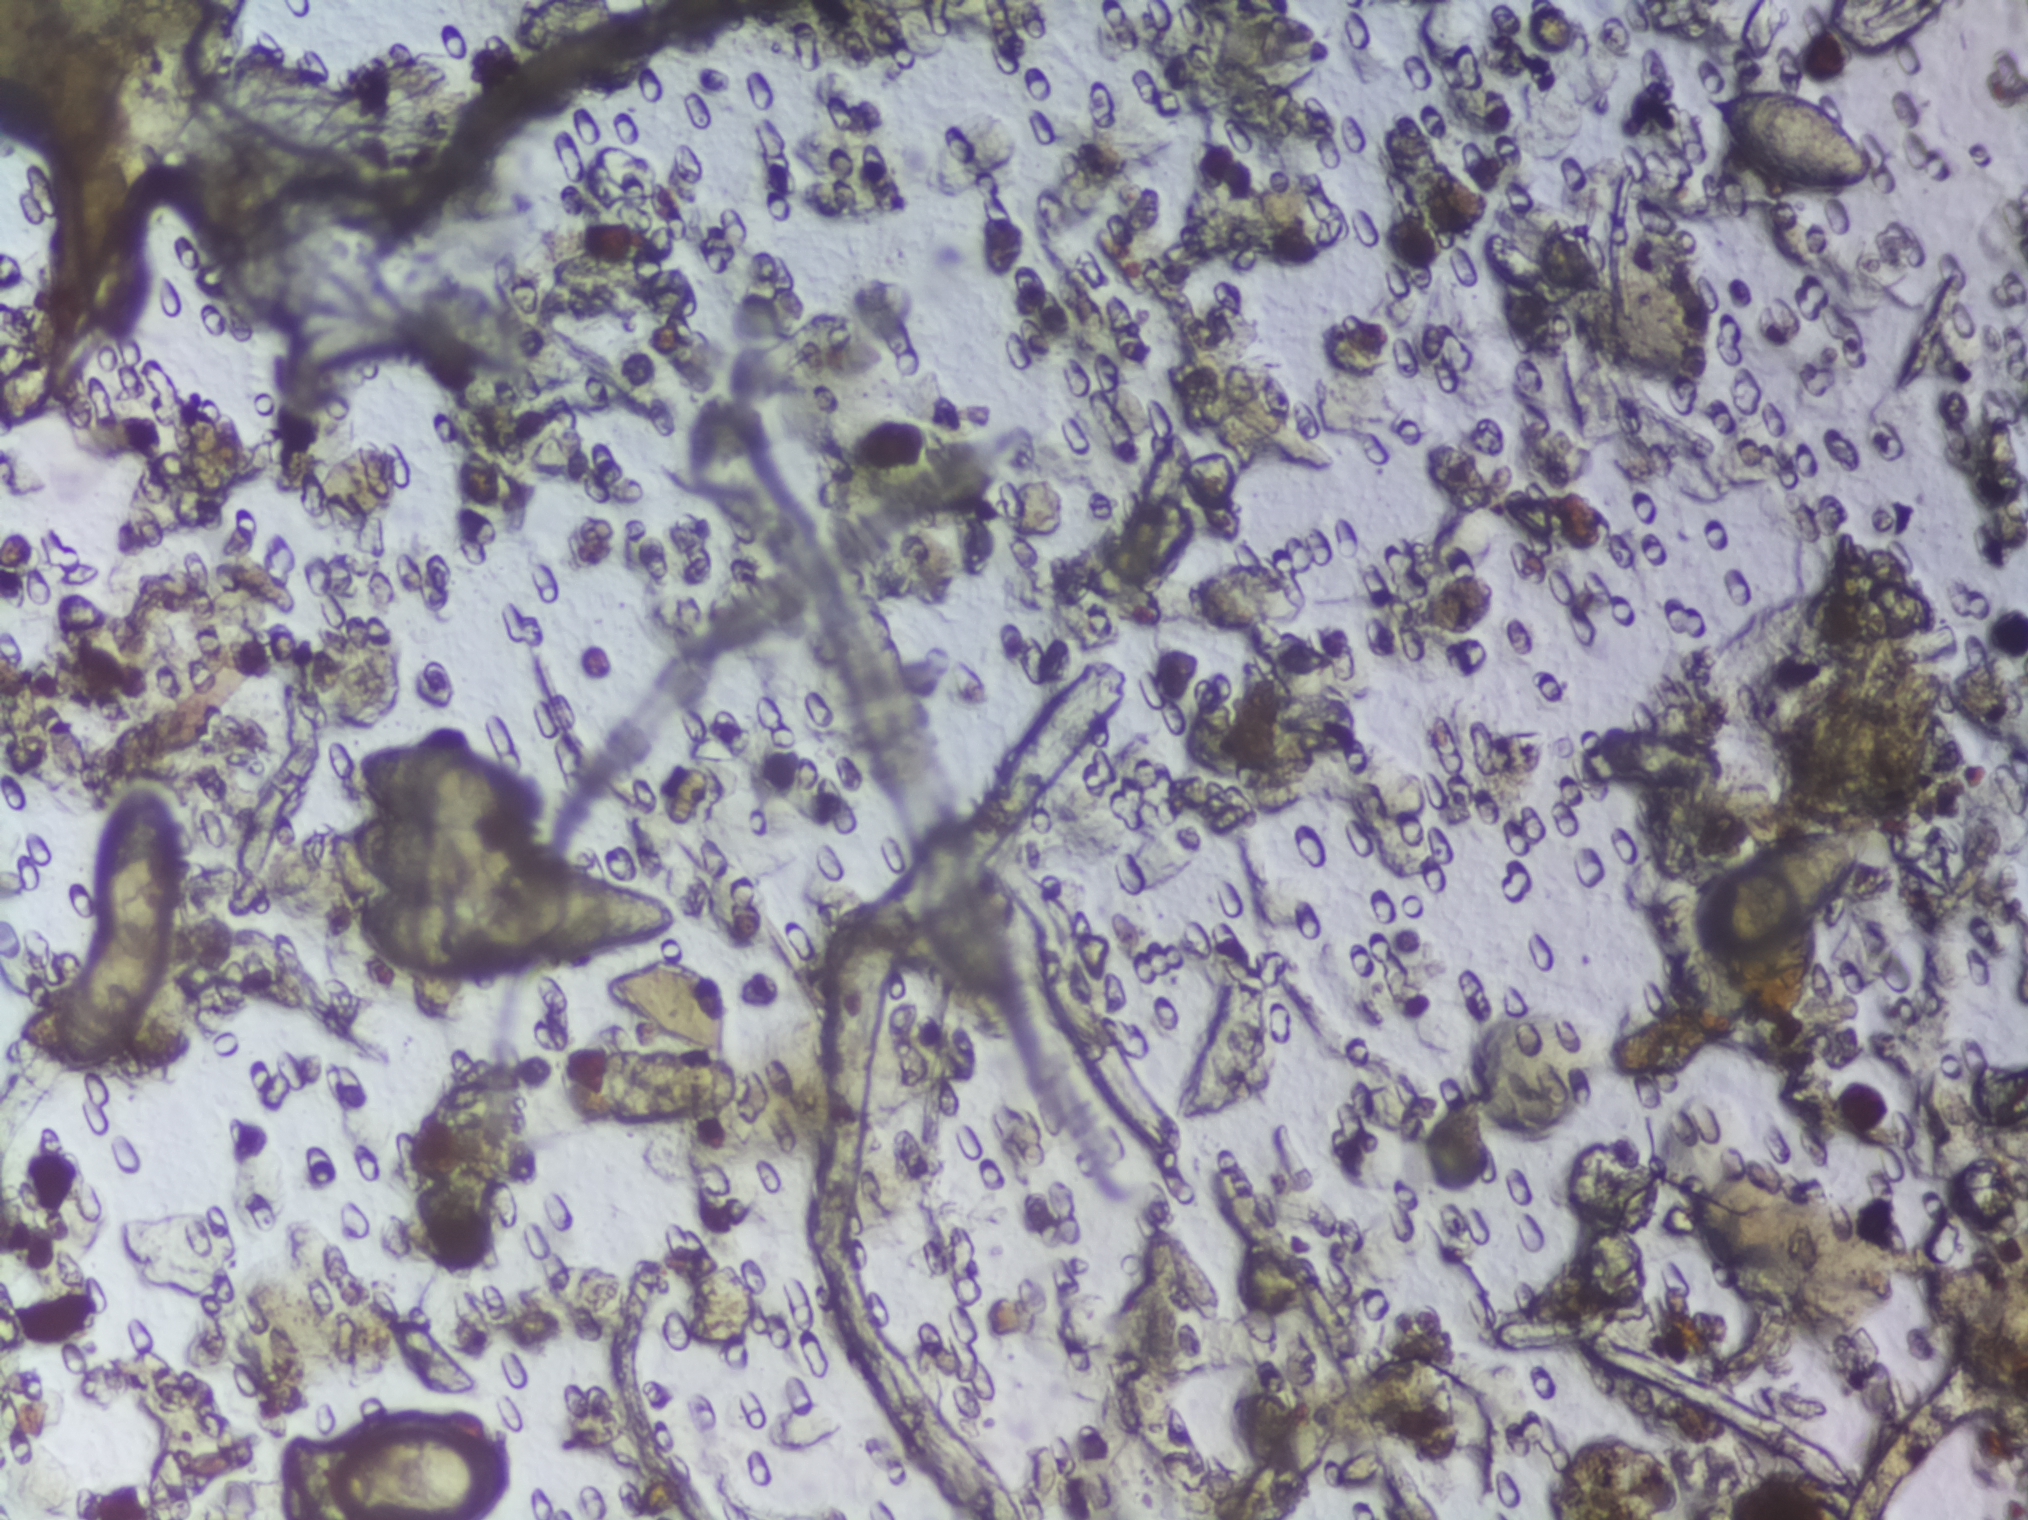
Microscope photograph (4× objective) of a membrane that a urine sample was filtered through. The image covers about 1.5 × 1.1 mm of the membrane.
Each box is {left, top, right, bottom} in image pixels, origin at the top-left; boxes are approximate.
Areas outlined as Schistosoma eggs: {15, 790, 190, 1075}; {65, 154, 153, 353}; {282, 1432, 513, 1519} (reaching the bottom edge of the frame); {345, 744, 682, 972} (a cluster of eggs); {1689, 826, 1868, 954}; {1701, 85, 1874, 195}. A single outlined area may contain several eggs.